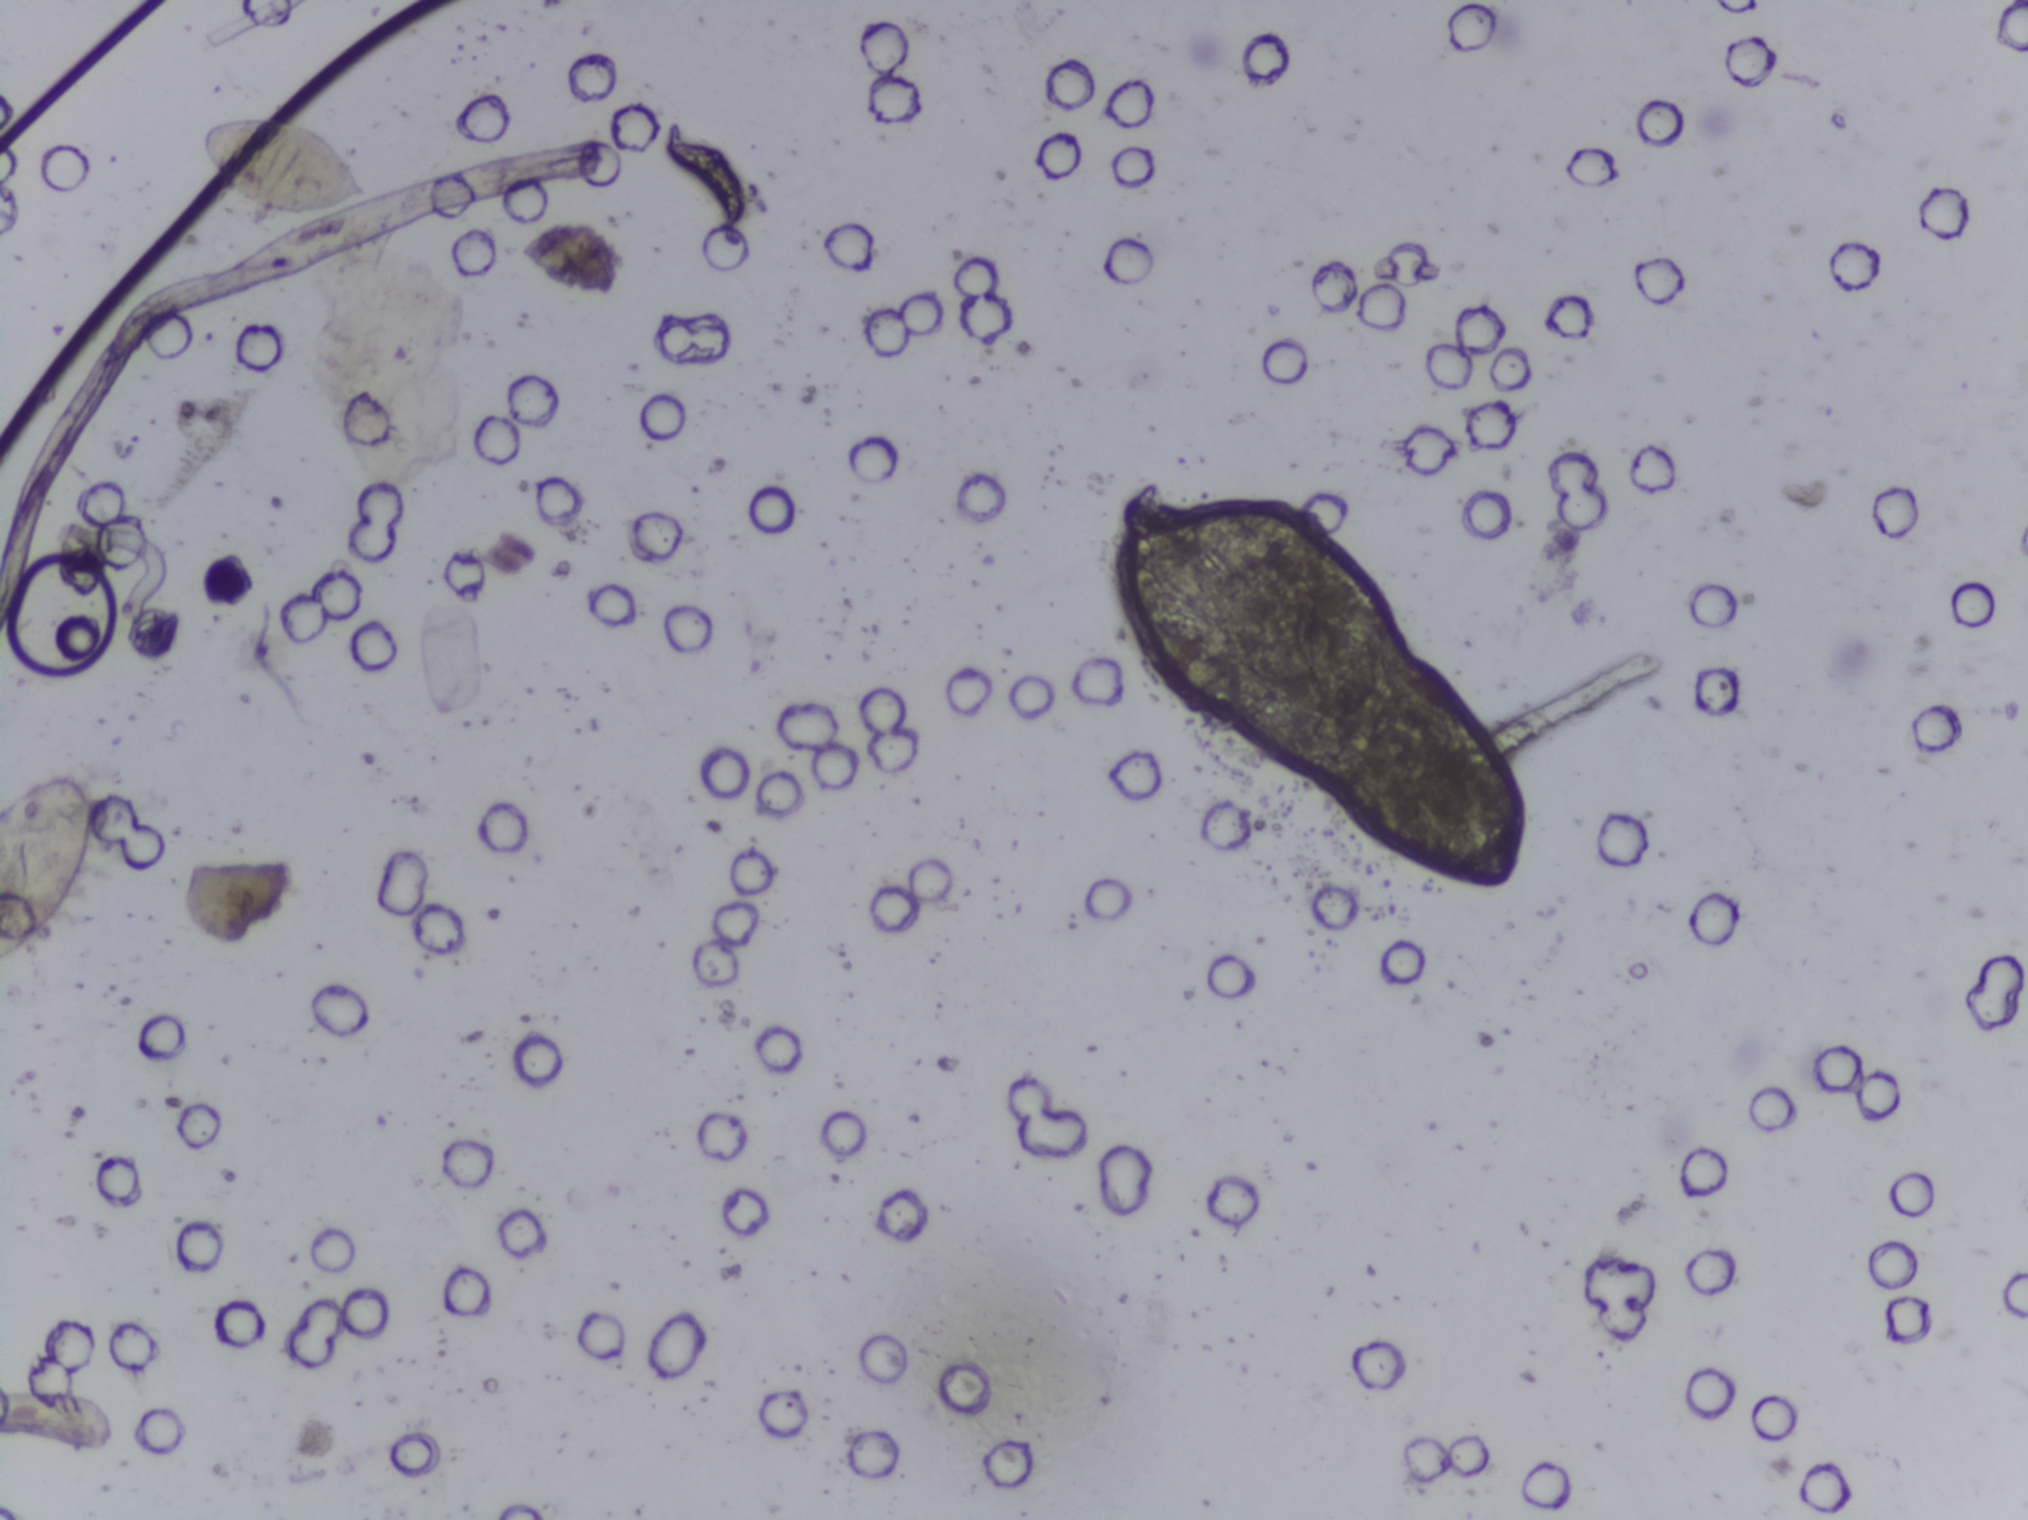
Photograph from an automated digital microscope: urine filter membrane, 4× objective.
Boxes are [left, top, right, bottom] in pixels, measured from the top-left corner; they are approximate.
Areas outlined as Schistosoma eggs, left to right:
1. [0, 772, 98, 964] (reaching the left edge of the frame)
2. [199, 116, 372, 217]
The marked pixels themselves, not the boxes around them, cover about 0.8% of the image. A single outlined area may contain several eggs.